Urine filter membrane photographed through a 4× microscope objective.
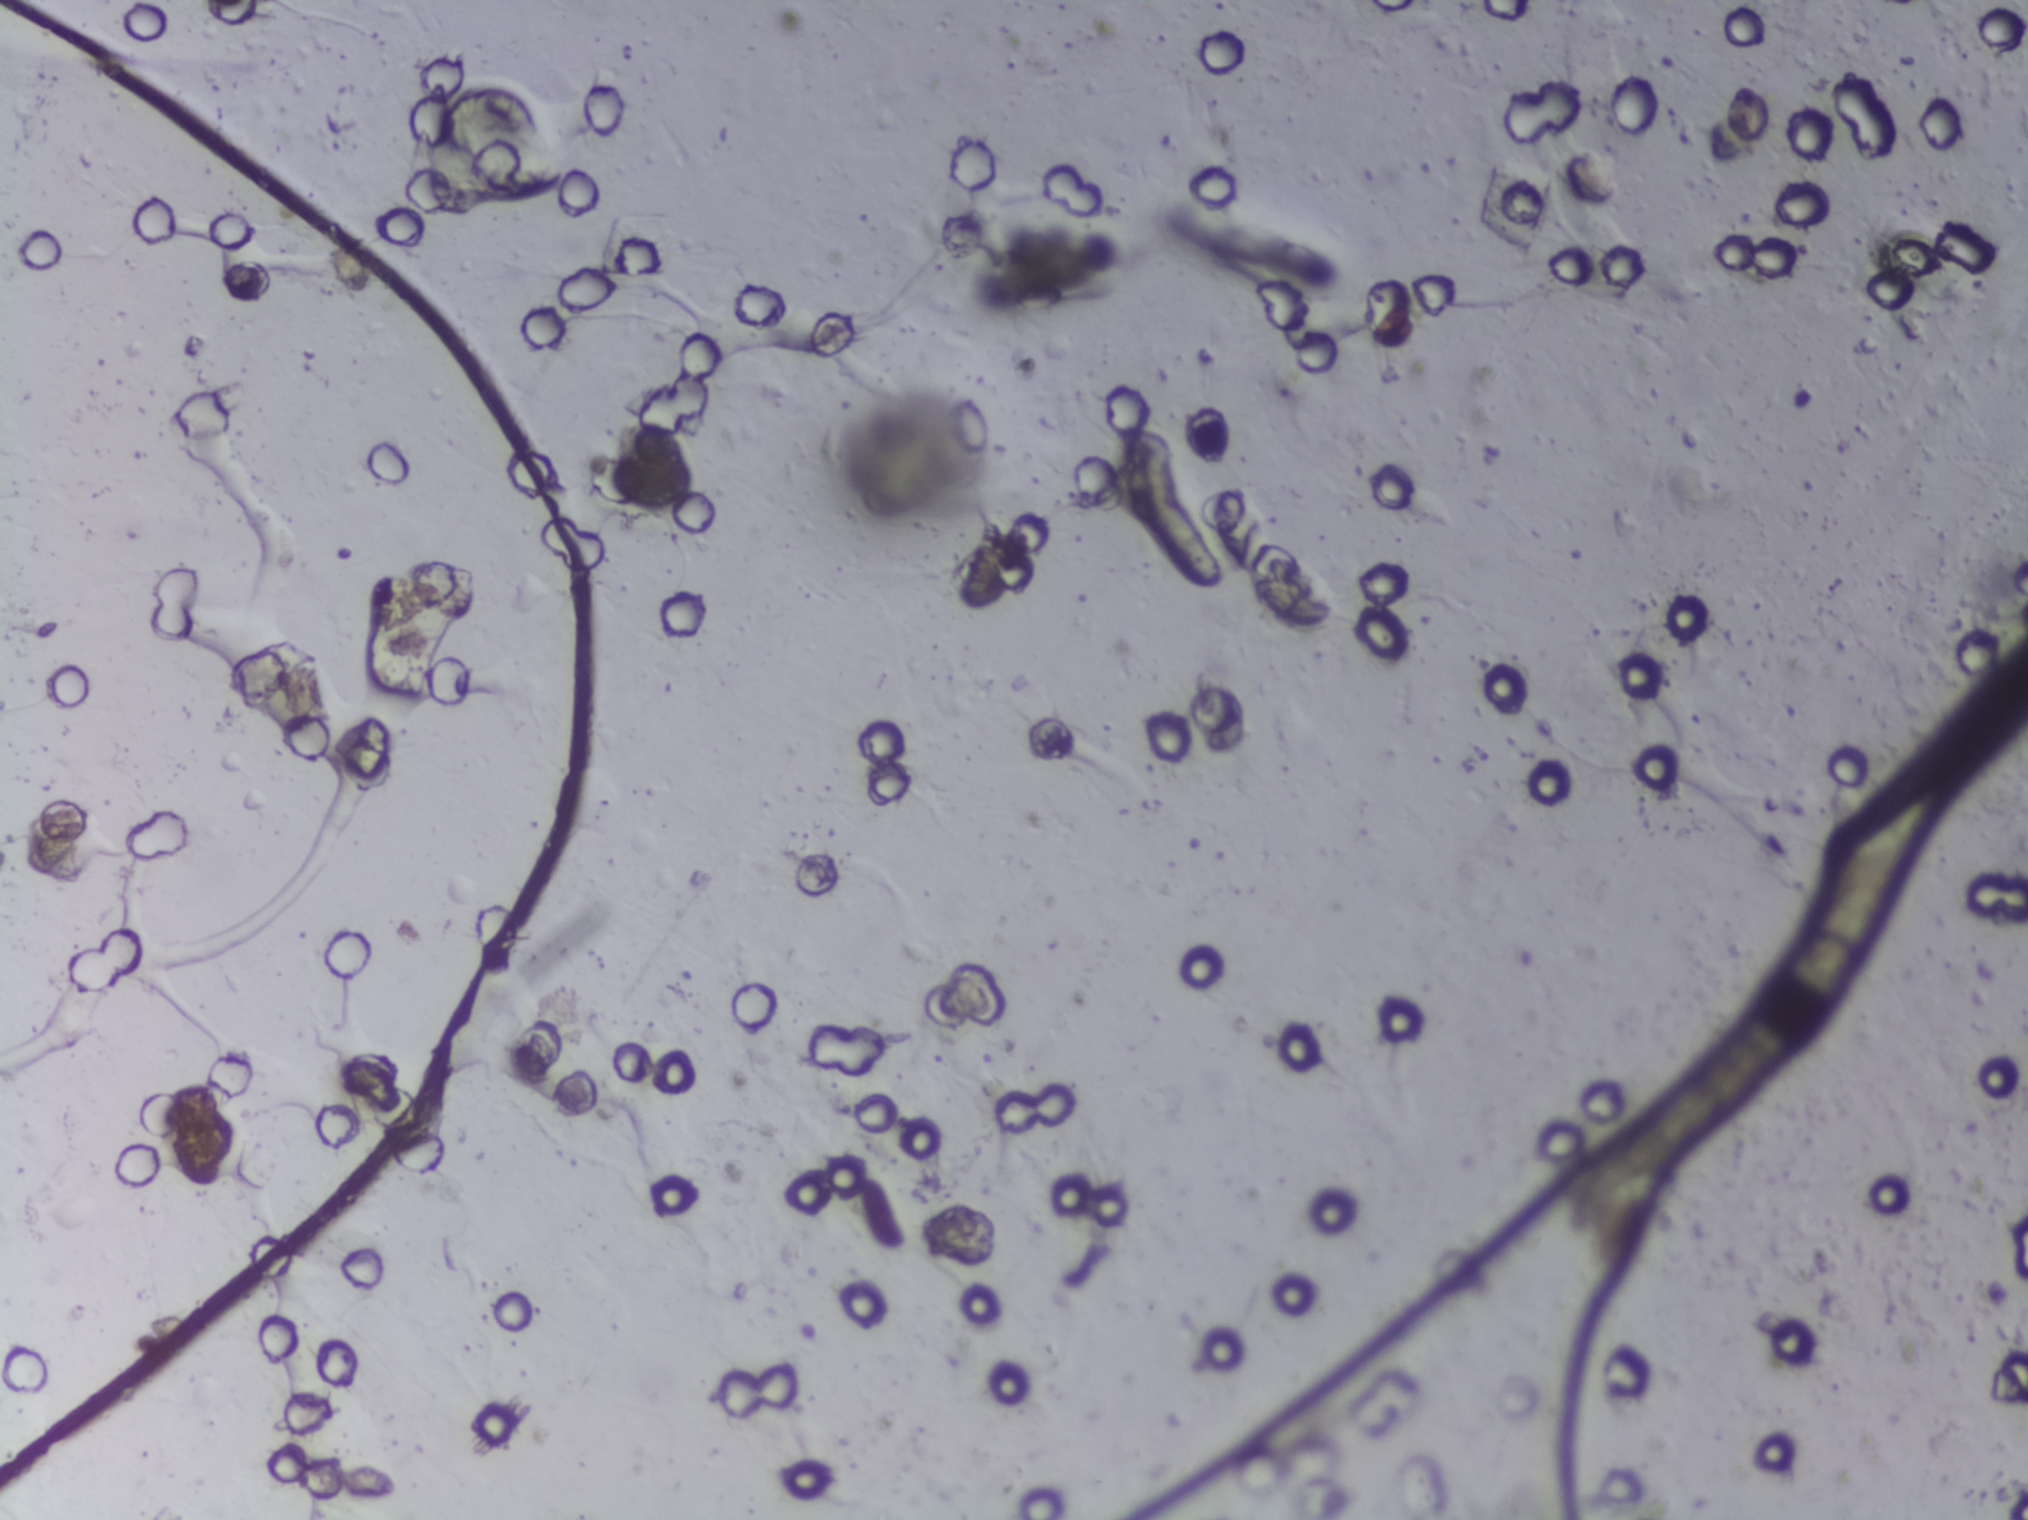
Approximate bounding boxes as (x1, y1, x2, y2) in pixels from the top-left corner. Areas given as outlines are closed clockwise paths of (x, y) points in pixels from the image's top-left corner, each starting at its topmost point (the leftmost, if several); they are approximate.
The expert annotation marks no Schistosoma egg in this field of view.